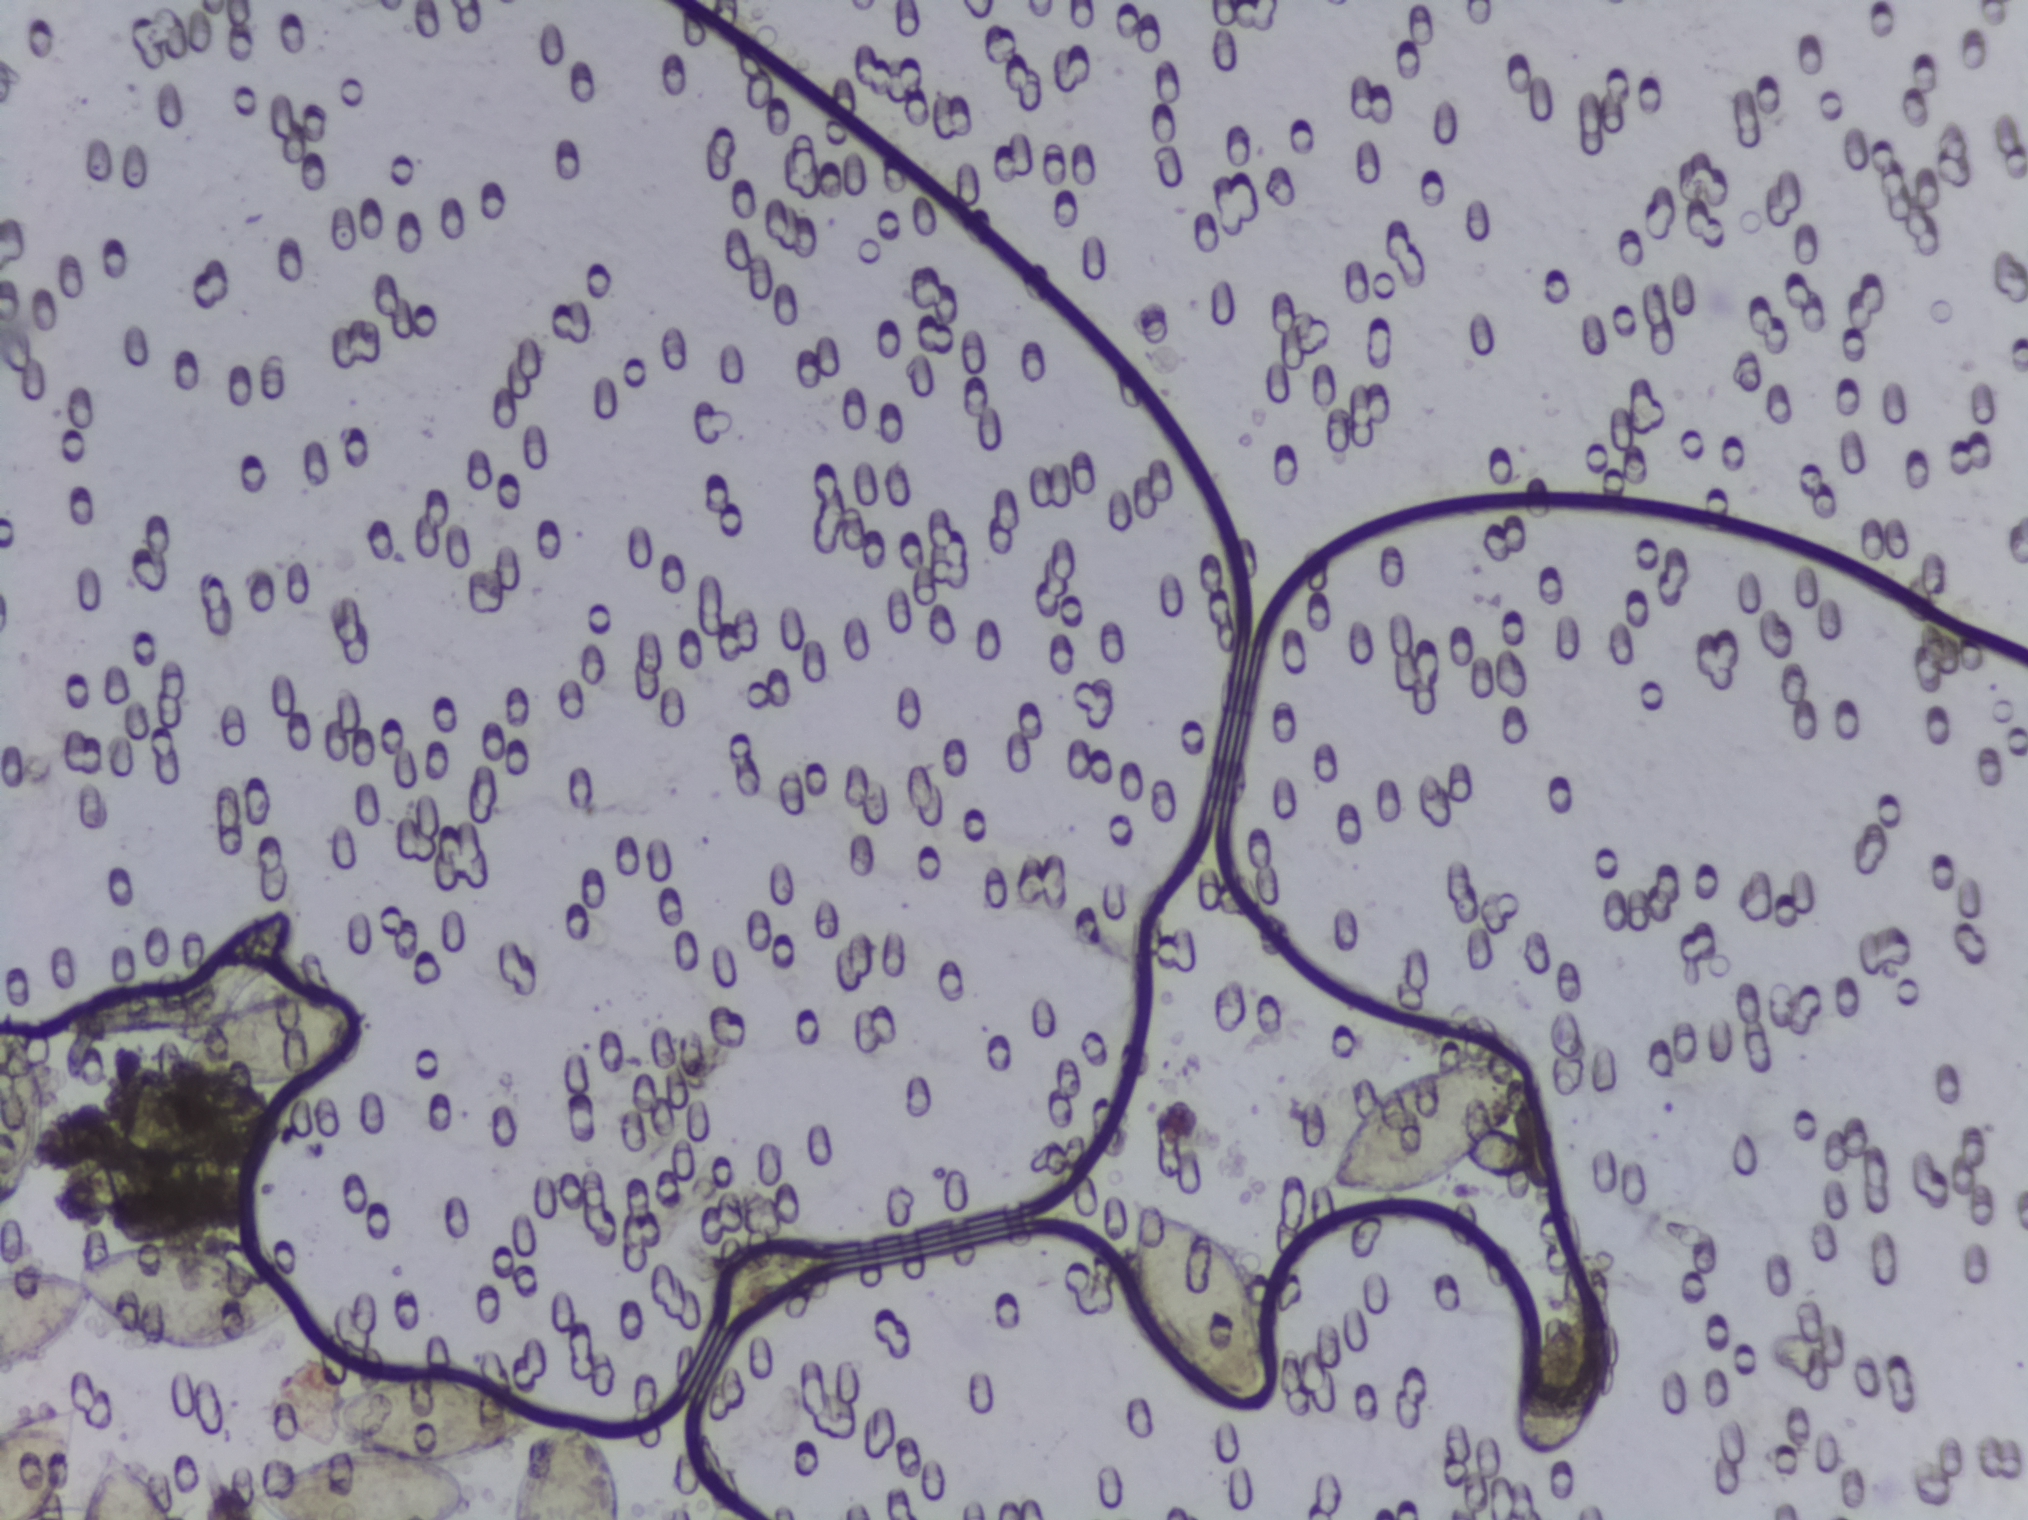
Urine filtration membrane under a 4× objective, photographed by an automated digital microscope.
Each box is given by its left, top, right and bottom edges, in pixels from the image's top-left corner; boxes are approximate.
The expert annotation outlines Schistosoma eggs at (left=0, top=1004, right=44, bottom=1211) (reaching the left edge of the frame); (left=0, top=1241, right=303, bottom=1376) (reaching the left edge of the frame); (left=0, top=1403, right=83, bottom=1519) (reaching the left and bottom edges of the frame); (left=78, top=1443, right=175, bottom=1519) (reaching the bottom edge of the frame); (left=179, top=988, right=372, bottom=1090); (left=244, top=1365, right=623, bottom=1519) (reaching the bottom edge of the frame); (left=1118, top=1187, right=1280, bottom=1418); (left=1317, top=1051, right=1536, bottom=1200); (left=1509, top=1288, right=1608, bottom=1466). About 5.1% of the image's pixels are marked (the marked pixels themselves, not the boxes around them). A single outlined area may contain several eggs.